Microscope photograph (4× objective) of a membrane that a urine sample was filtered through.
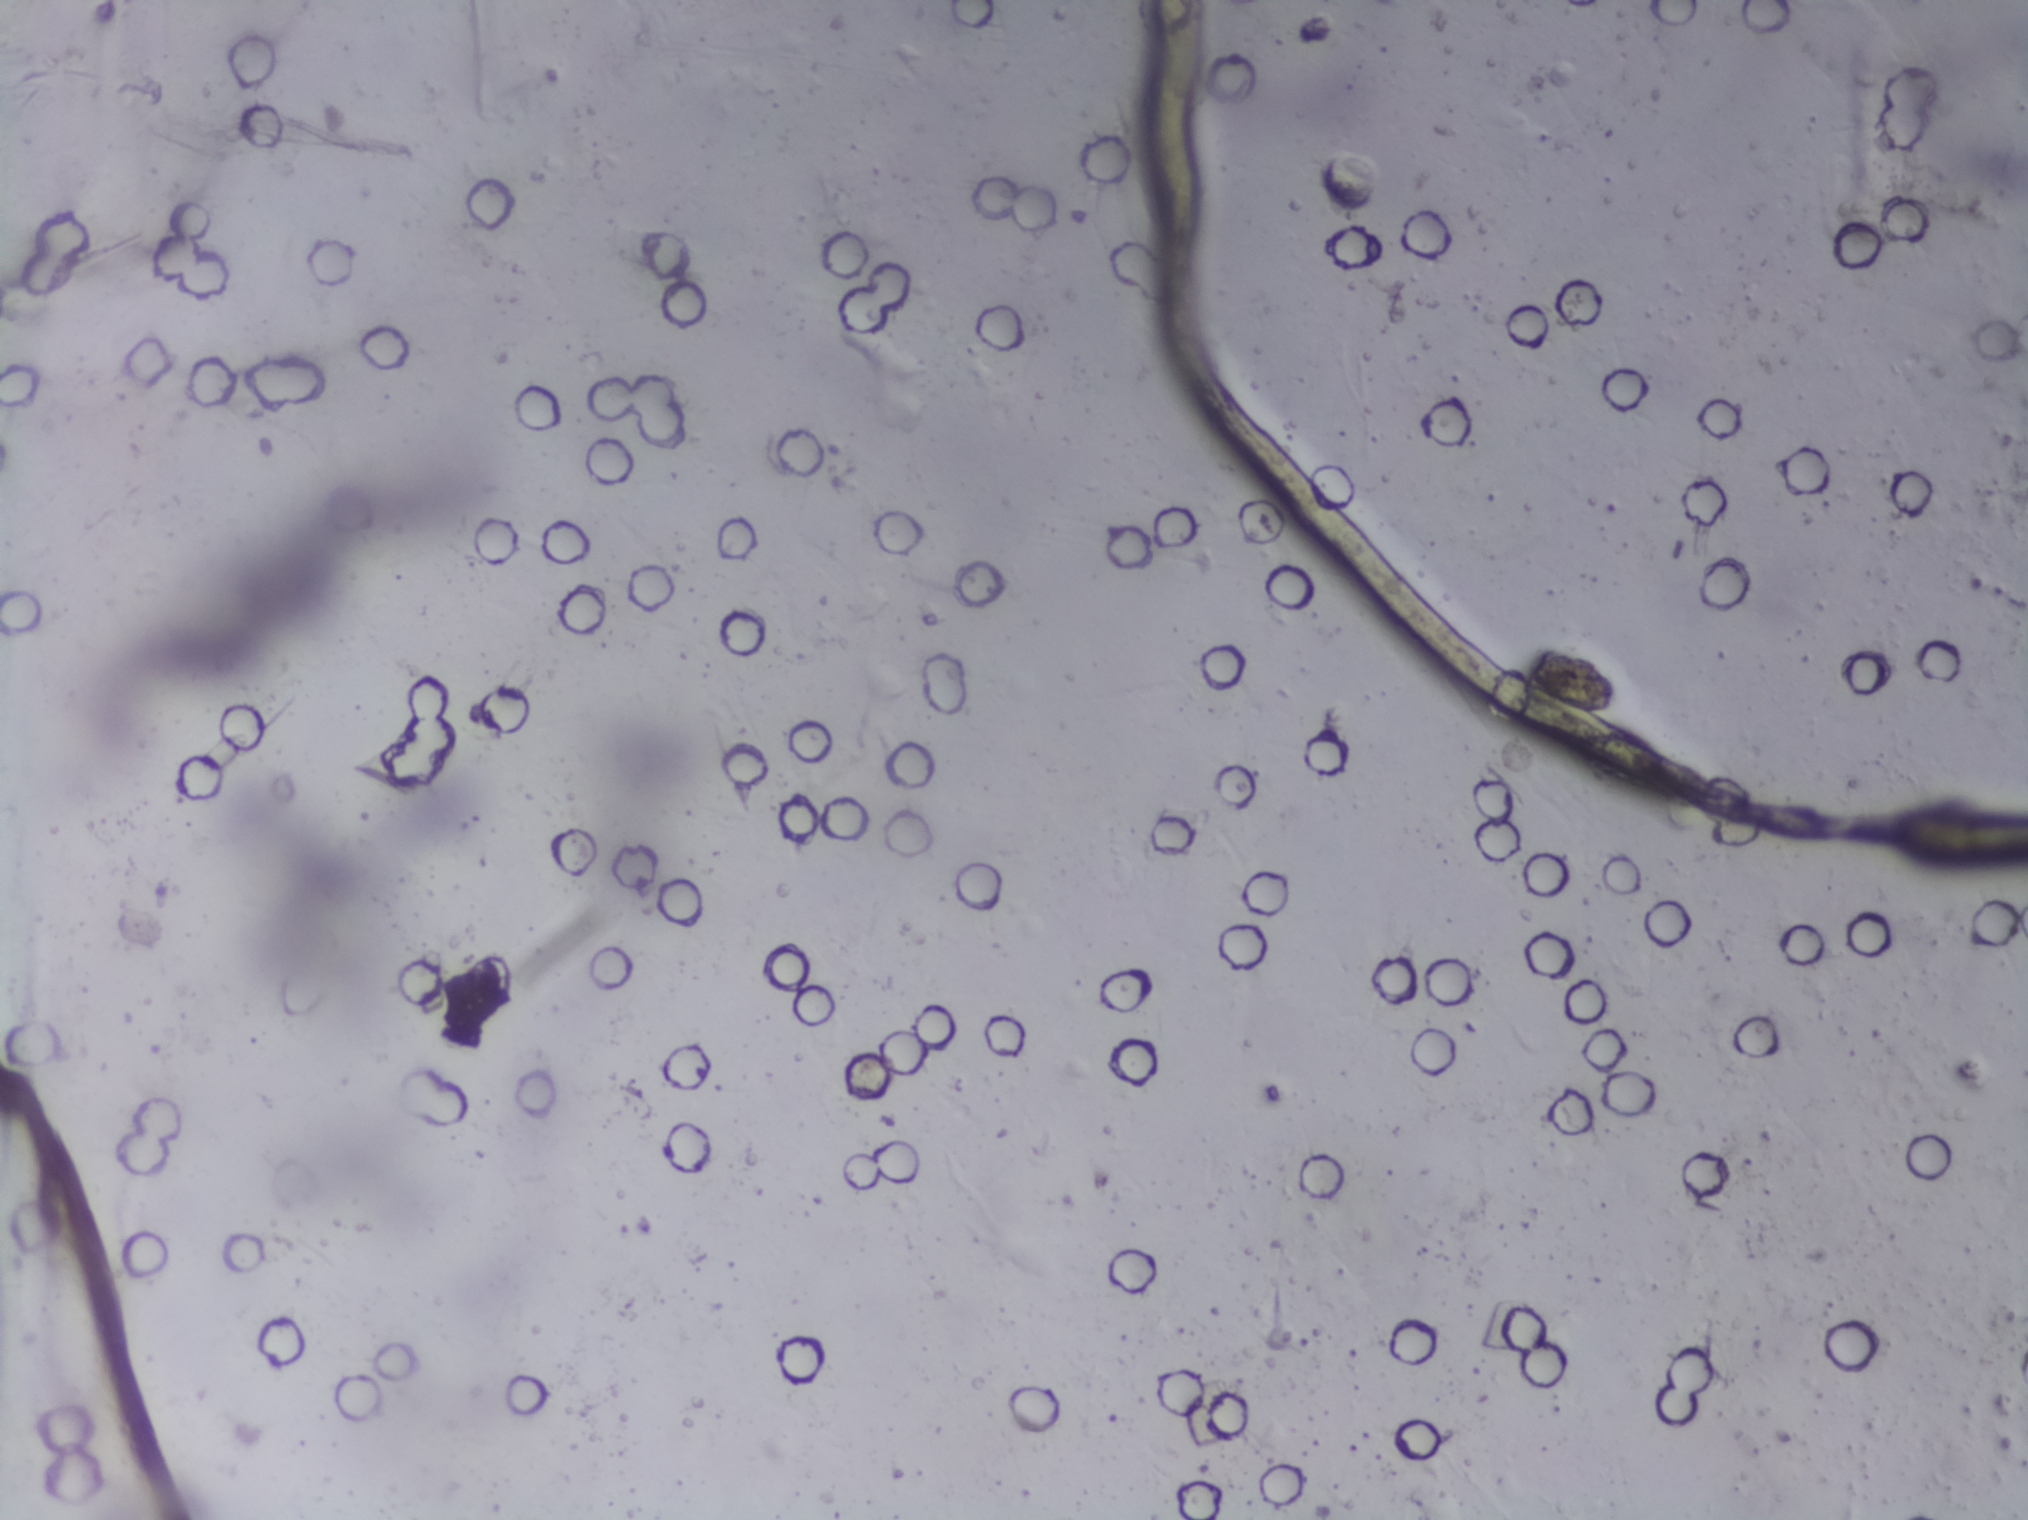
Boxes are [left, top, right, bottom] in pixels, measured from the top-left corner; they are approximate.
The expert annotation outlines no Schistosoma egg in this image.